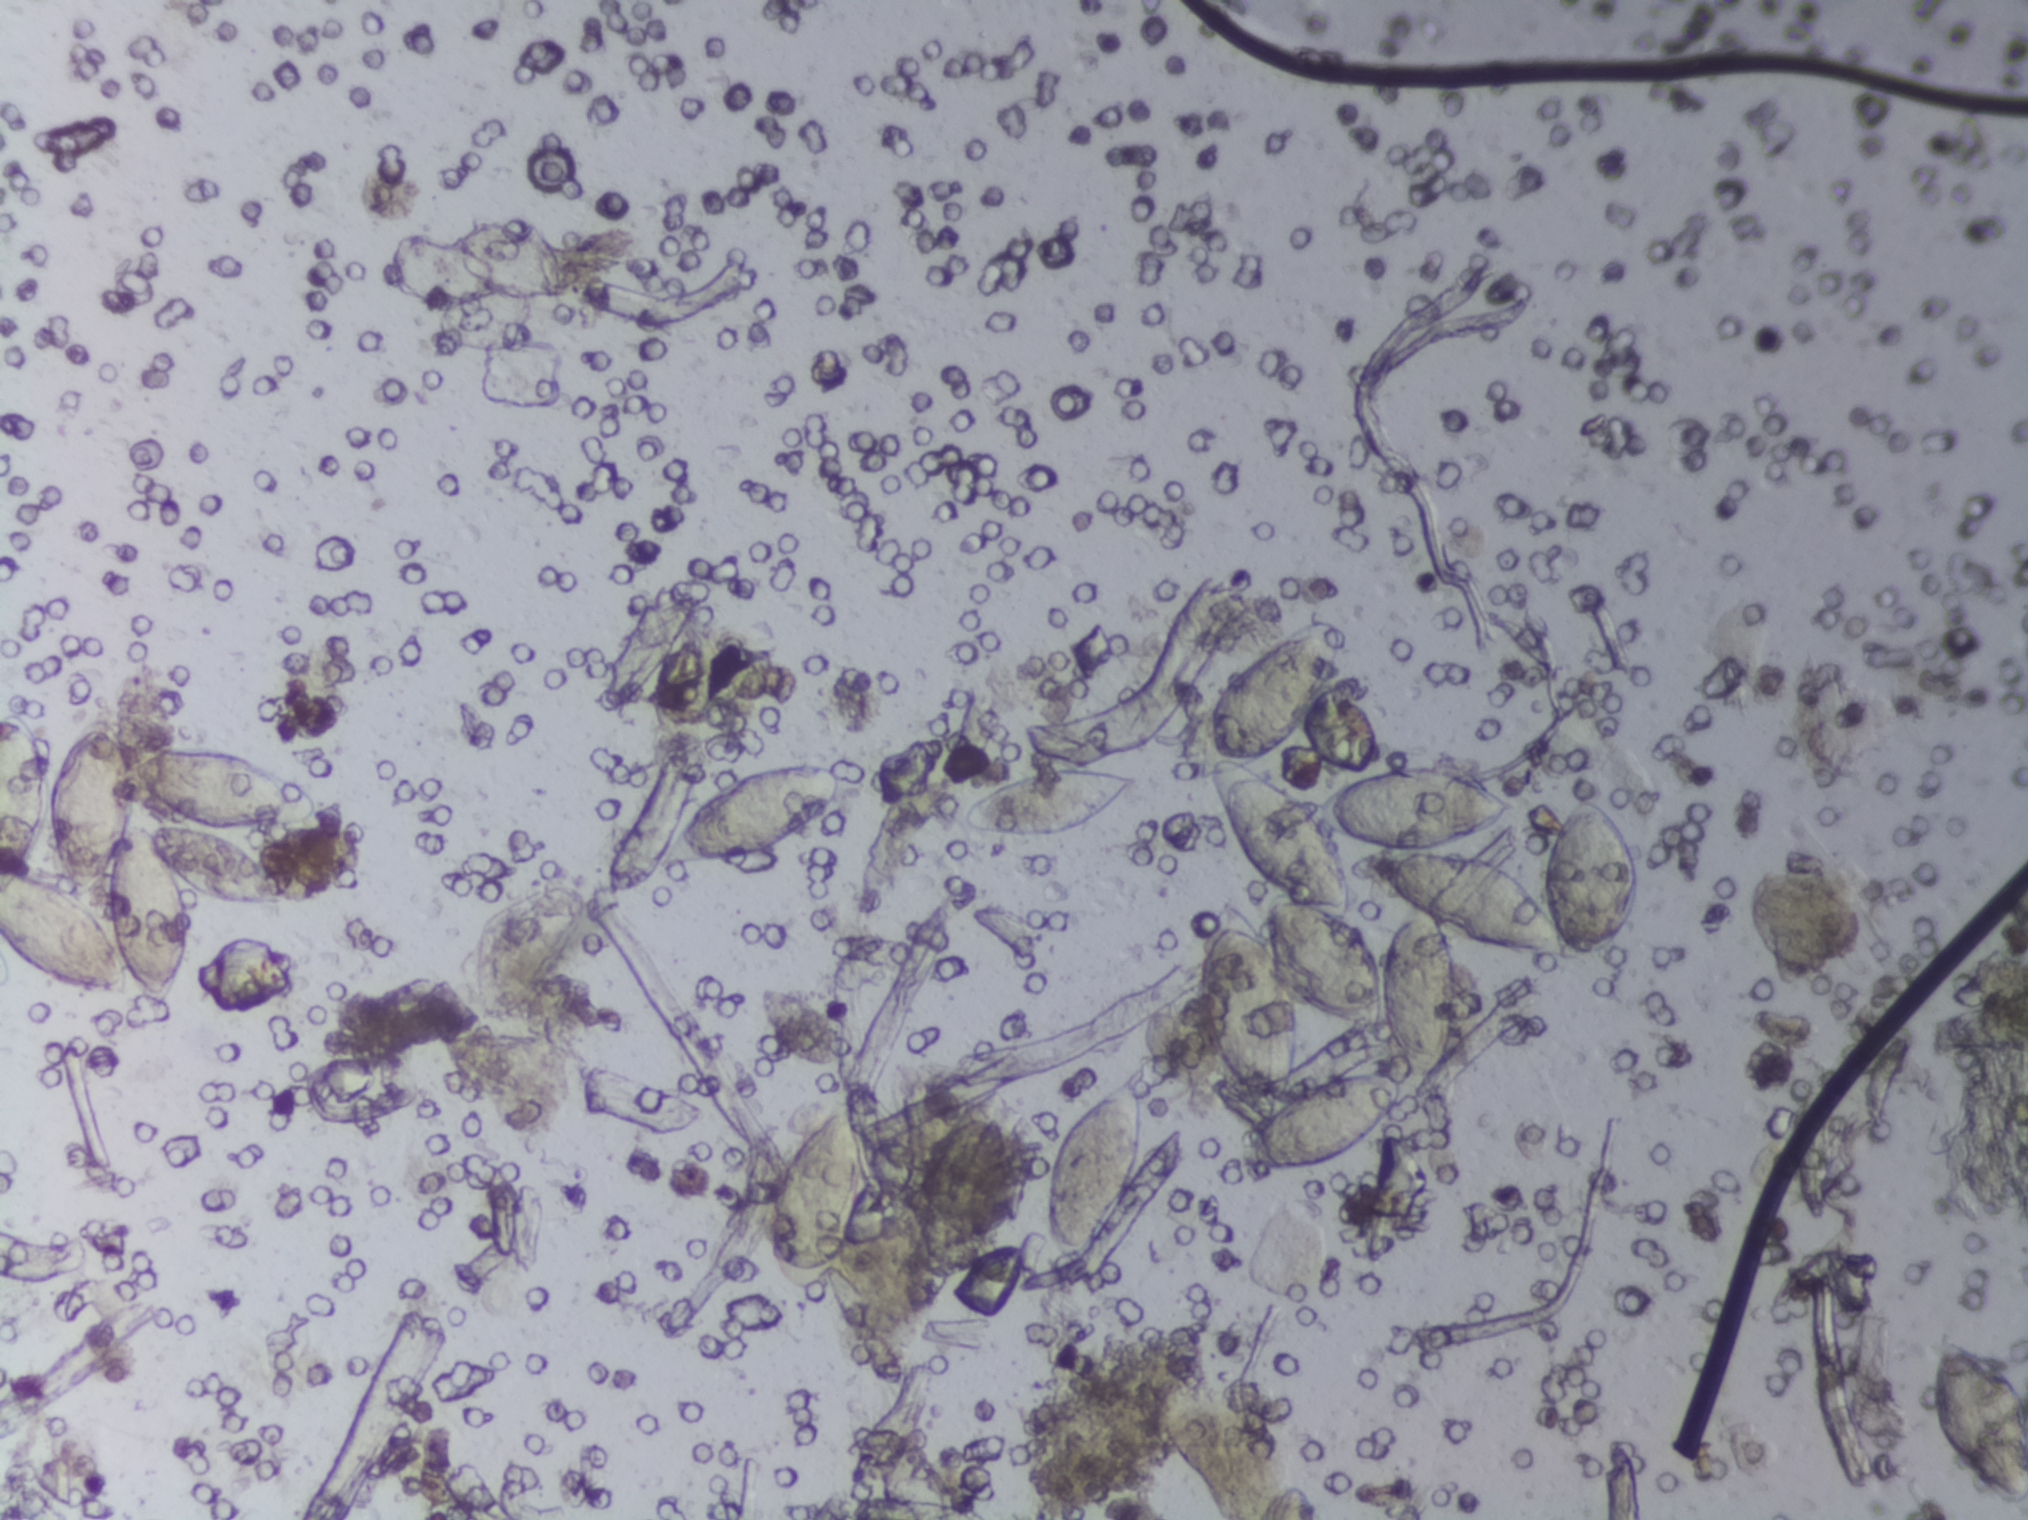
Photograph from an automated digital microscope: urine filter membrane, 4× objective.
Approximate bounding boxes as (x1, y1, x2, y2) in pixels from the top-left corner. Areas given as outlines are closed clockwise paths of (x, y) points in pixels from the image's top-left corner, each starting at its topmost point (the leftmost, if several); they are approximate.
Areas outlined as Schistosoma eggs: box (0, 706, 324, 1024) (a cluster of eggs; reaching the left edge of the frame); box (659, 761, 843, 869); box (760, 987, 848, 1070); box (769, 1093, 866, 1296); box (963, 766, 1134, 836); box (1042, 1076, 1145, 1259); outline (1317, 620), (1332, 620), (1340, 637), (1327, 691), (1306, 734), (1253, 764), (1255, 770), (1312, 809), (1334, 789), (1372, 781), (1392, 764), (1469, 771), (1510, 795), (1516, 807), (1487, 835), (1441, 851), (1492, 861), (1542, 900), (1546, 849), (1588, 796), (1612, 811), (1630, 840), (1636, 900), (1601, 961), (1533, 964), (1448, 932), (1458, 978), (1457, 1019), (1429, 1093), (1410, 1094), (1392, 1127), (1359, 1154), (1304, 1170), (1253, 1171), (1230, 1165), (1228, 1154), (1244, 1123), (1266, 1108), (1247, 1099), (1210, 1059), (1196, 1032), (1193, 976), (1216, 901), (1232, 899), (1257, 923), (1258, 902), (1271, 893), (1241, 864), (1213, 809), (1196, 773), (1193, 735), (1226, 679), (1289, 630) (a cluster of eggs; with gaps inside, about 5.8% of the space inside its outline); box (1929, 1321, 2027, 1510) (reaching the right edge of the frame). A single outlined area may contain several eggs. A marked egg may occasionally be S. mansoni rather than S. haematobium.